Microscope photograph (4× objective) of a membrane that a urine sample was filtered through. Field of view: about 1.5 mm wide and 1.1 mm high.
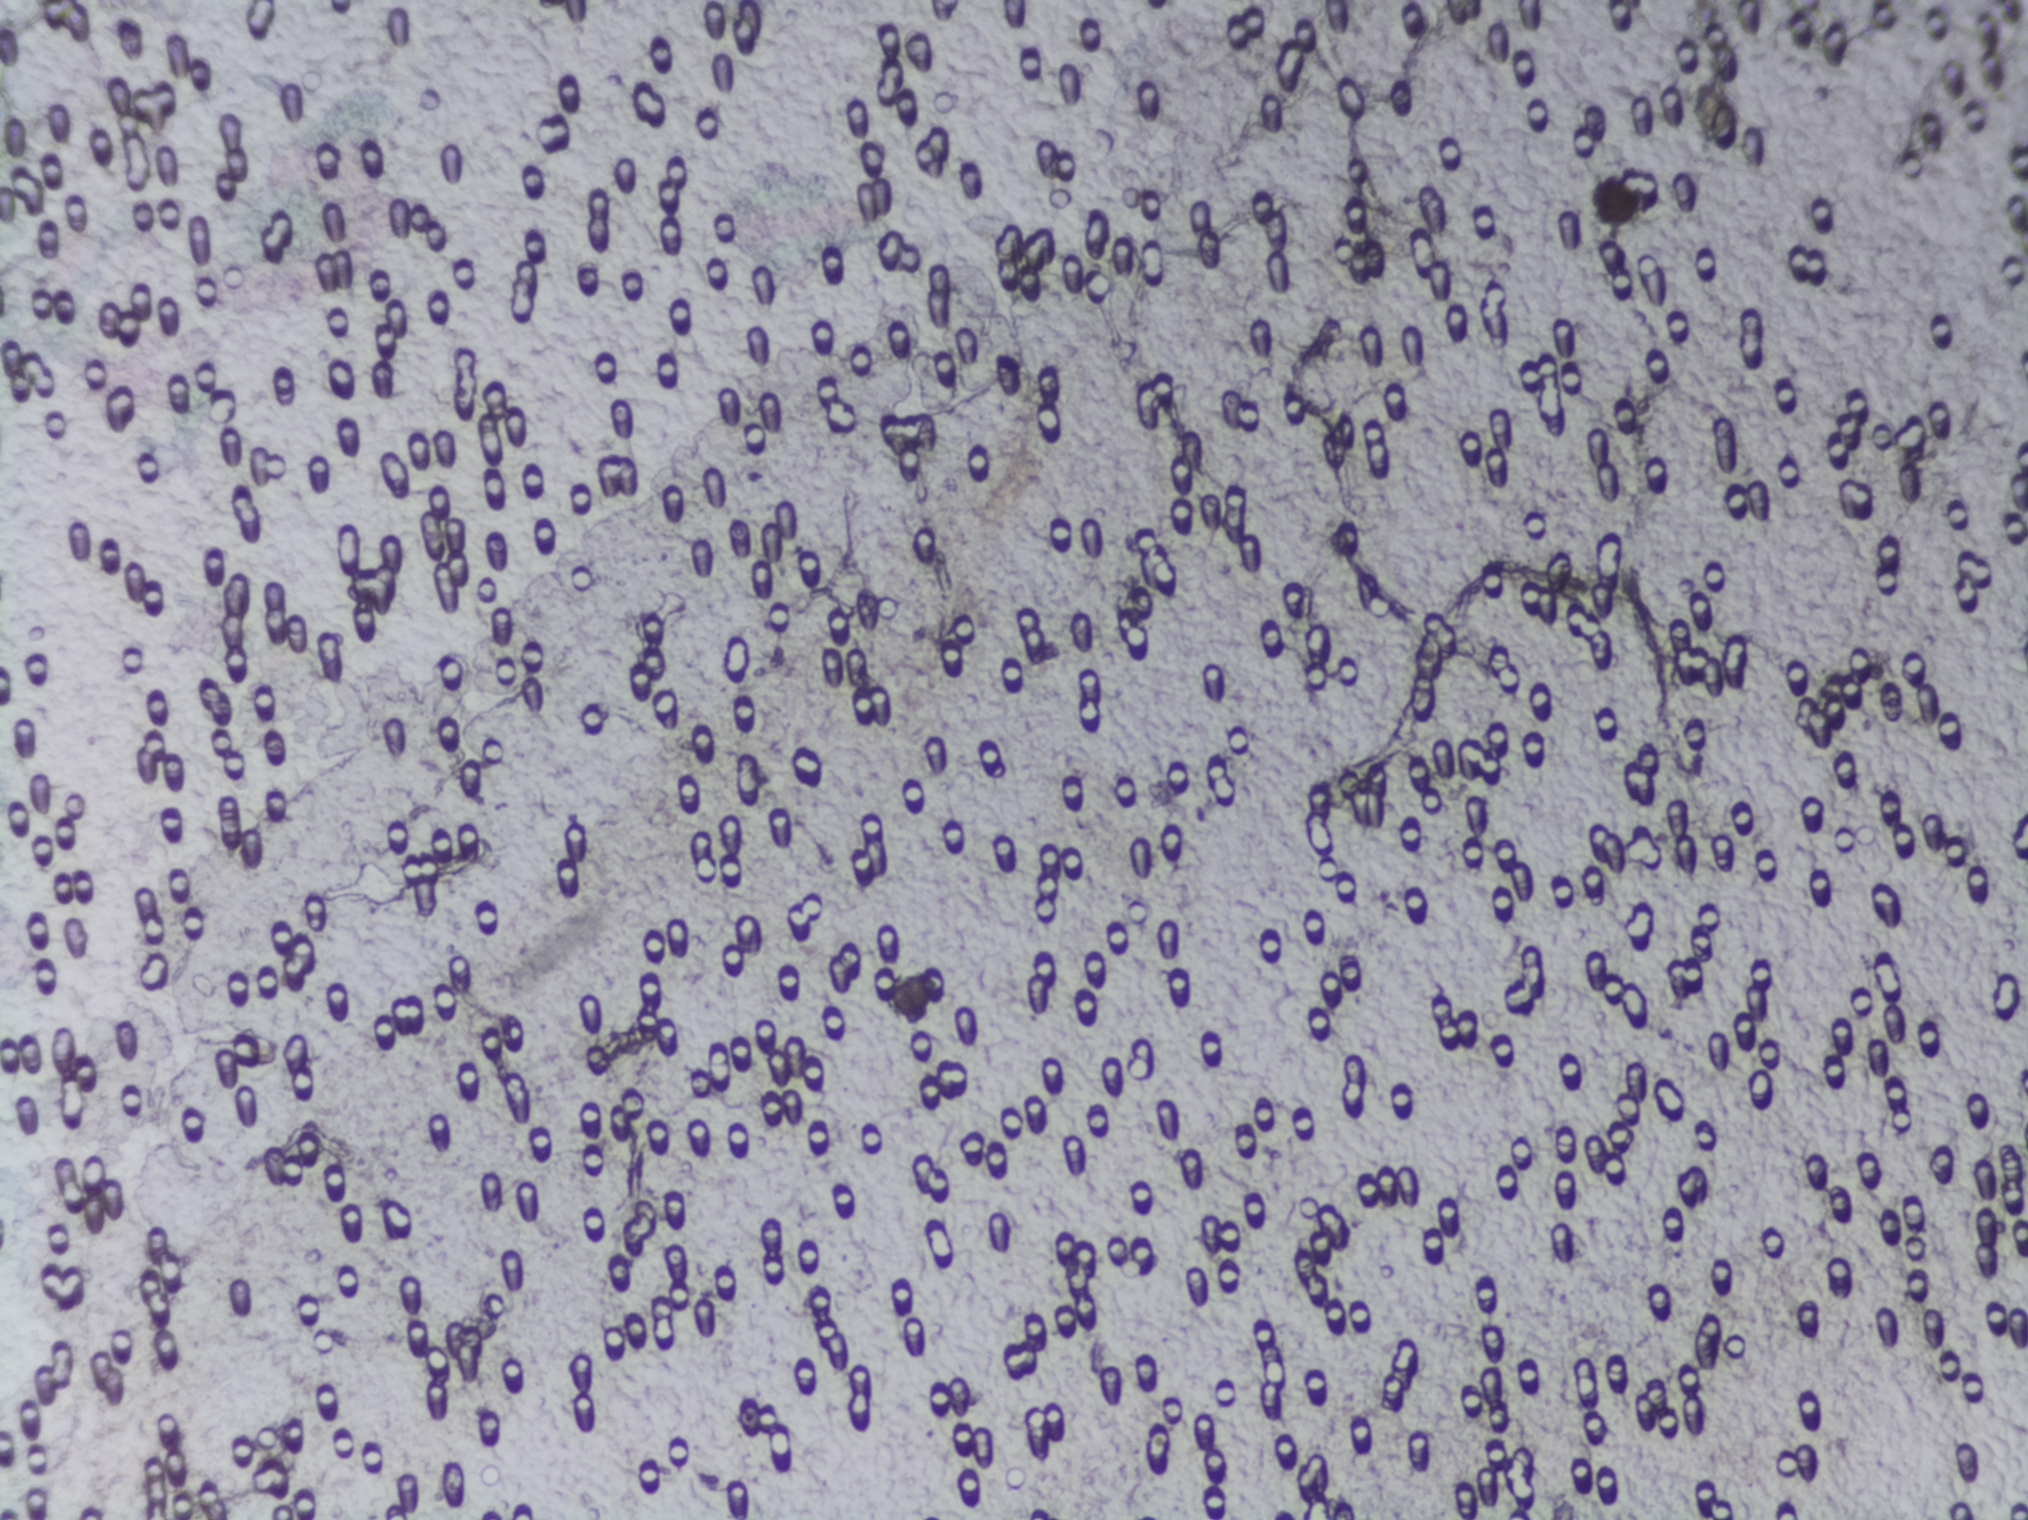
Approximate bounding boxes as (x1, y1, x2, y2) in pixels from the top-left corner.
The expert annotation marks no Schistosoma egg in this field of view.